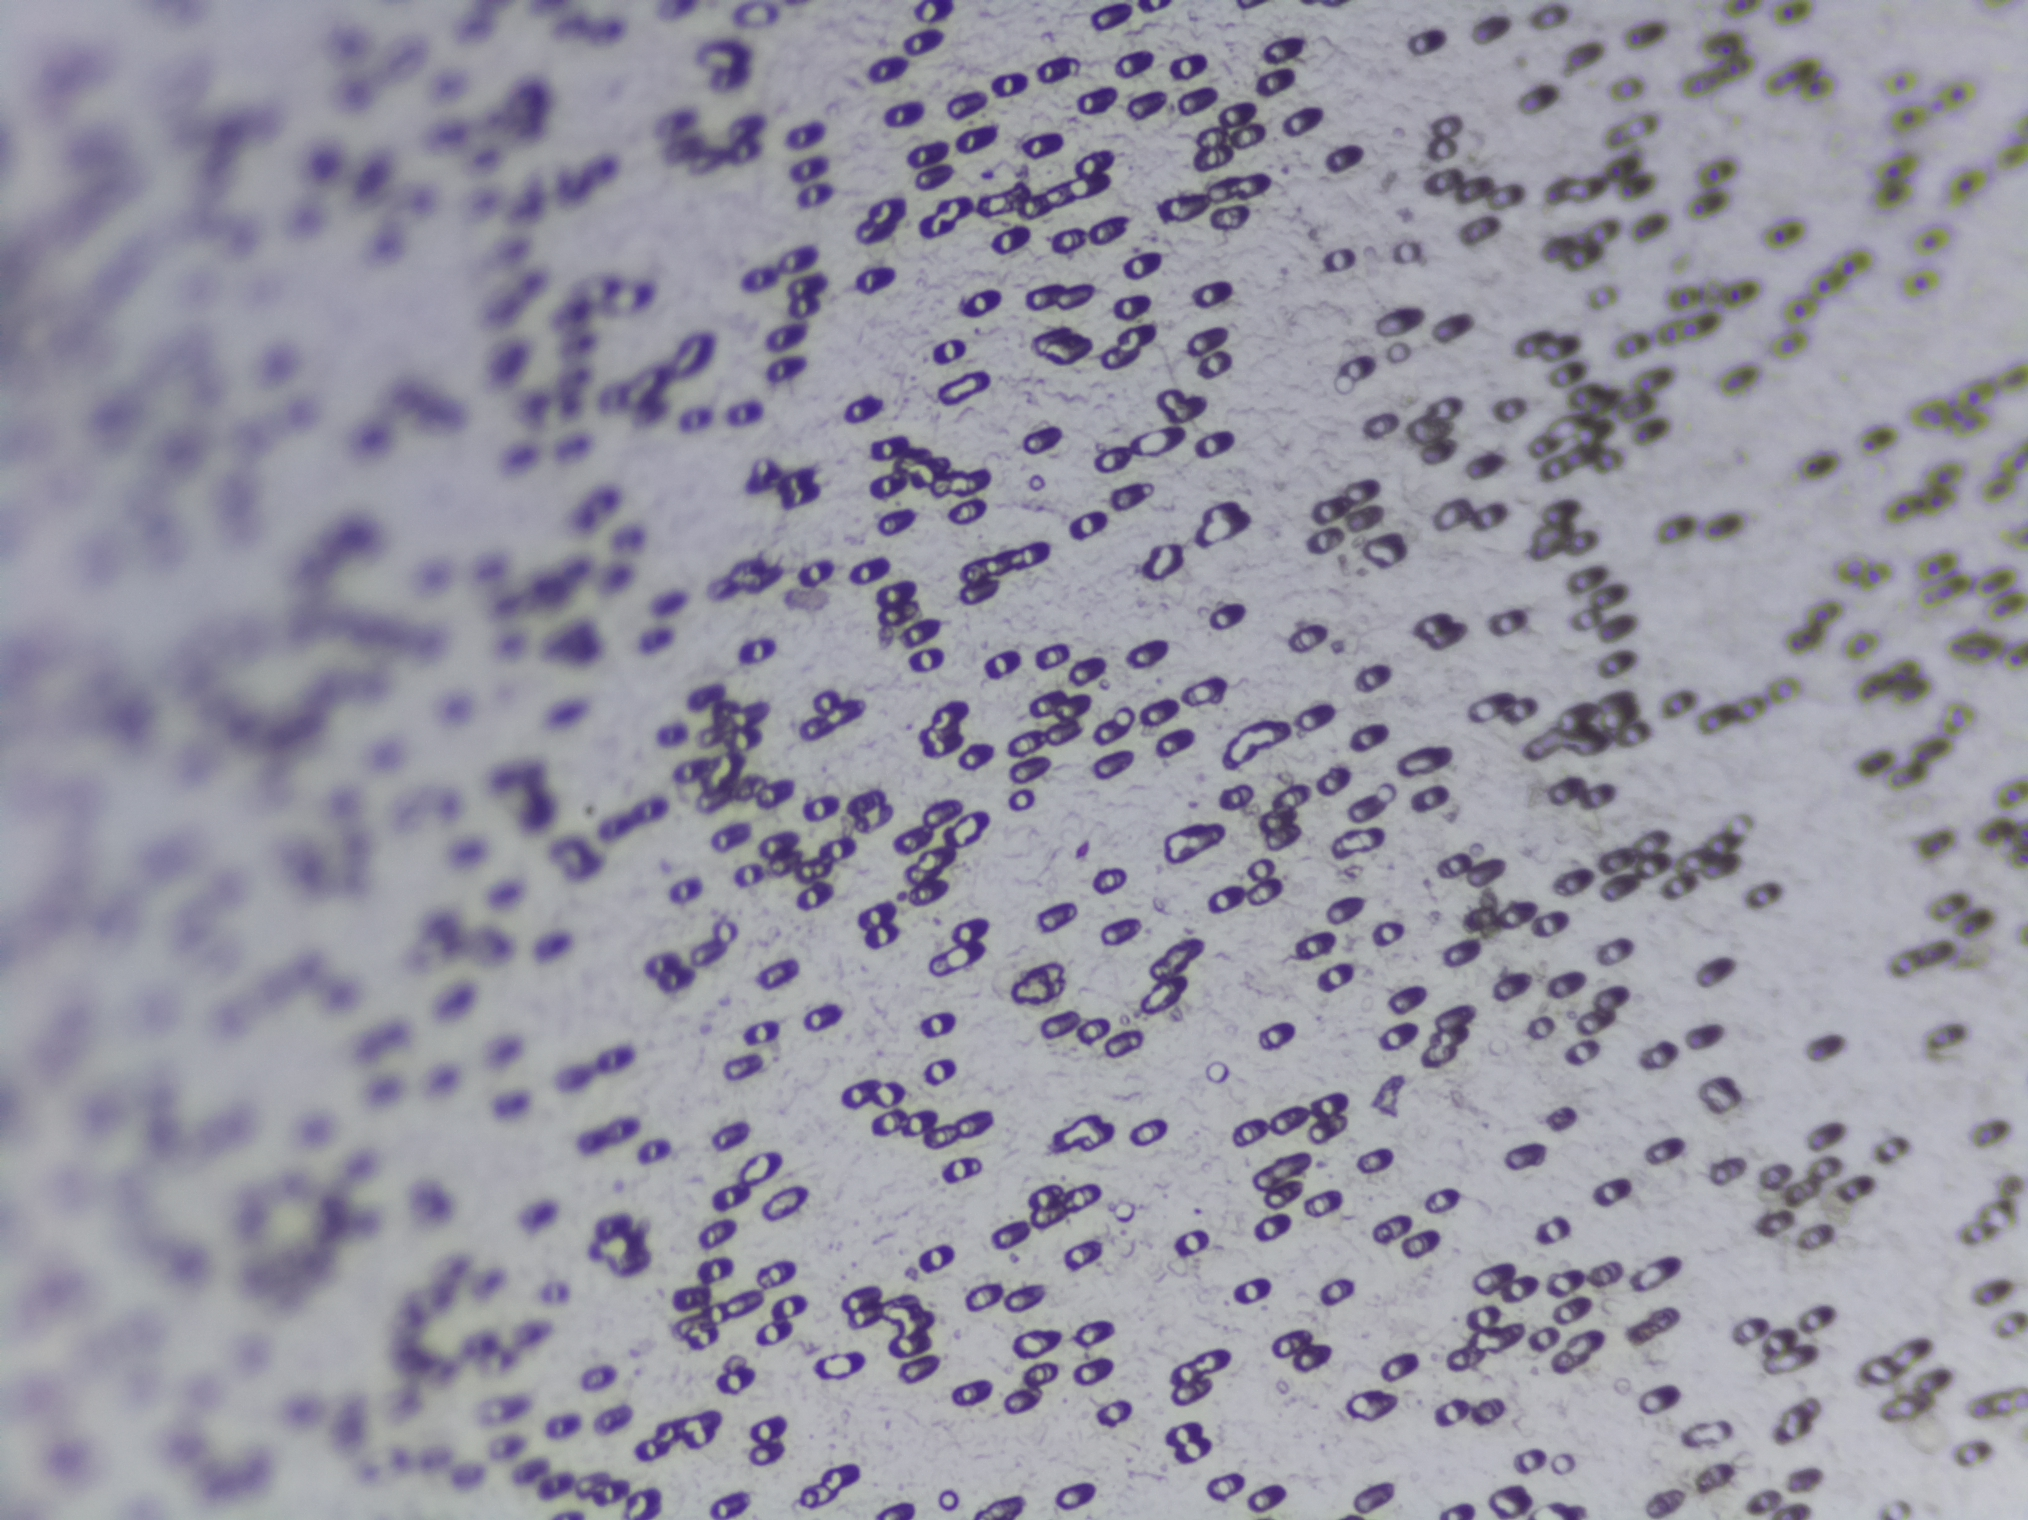
Urine filtration membrane under a 4× objective, photographed by an automated digital microscope.
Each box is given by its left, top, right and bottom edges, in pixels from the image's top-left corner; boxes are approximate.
The expert annotation outlines no Schistosoma egg in this image.